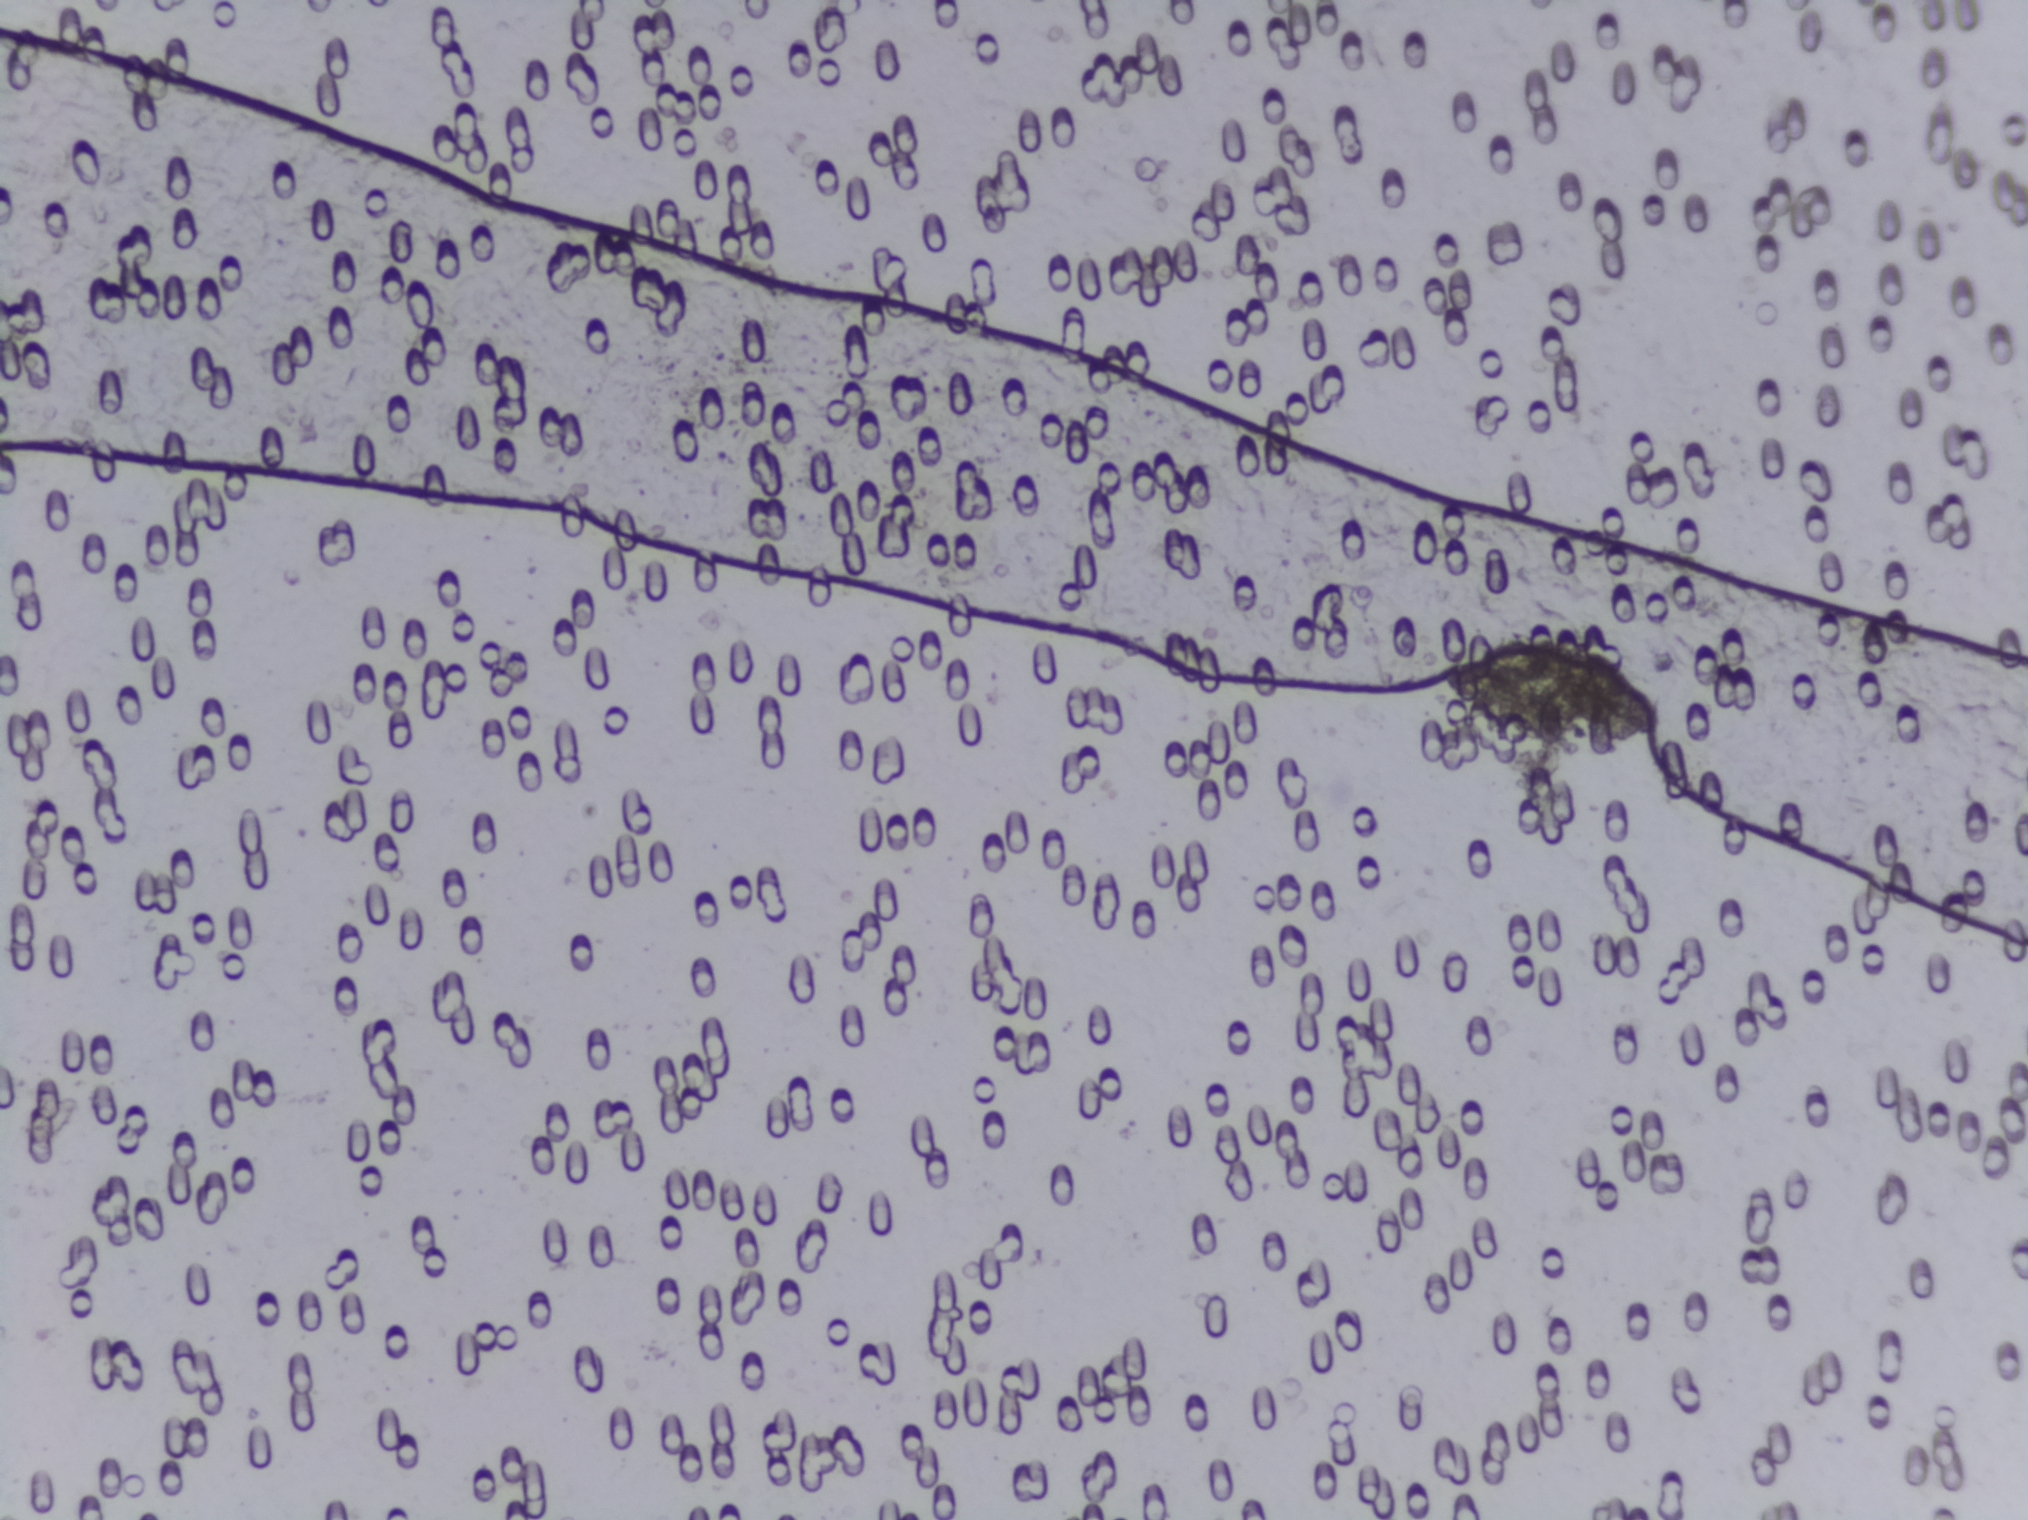
One field of view of a urine filter membrane, 4× objective, 2028 × 1520 pixels.
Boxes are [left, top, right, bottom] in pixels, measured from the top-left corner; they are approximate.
One area of this image is outlined as Schistosoma eggs: [1444, 638, 1659, 747]. The marked pixels themselves, not the box around them, cover about 0.5% of the image. A single outlined area may contain several eggs. Any one outlined egg may, rarely, be S. mansoni rather than S. haematobium.